One field of view of a urine filter membrane, 4× objective, 2028 × 1520 pixels.
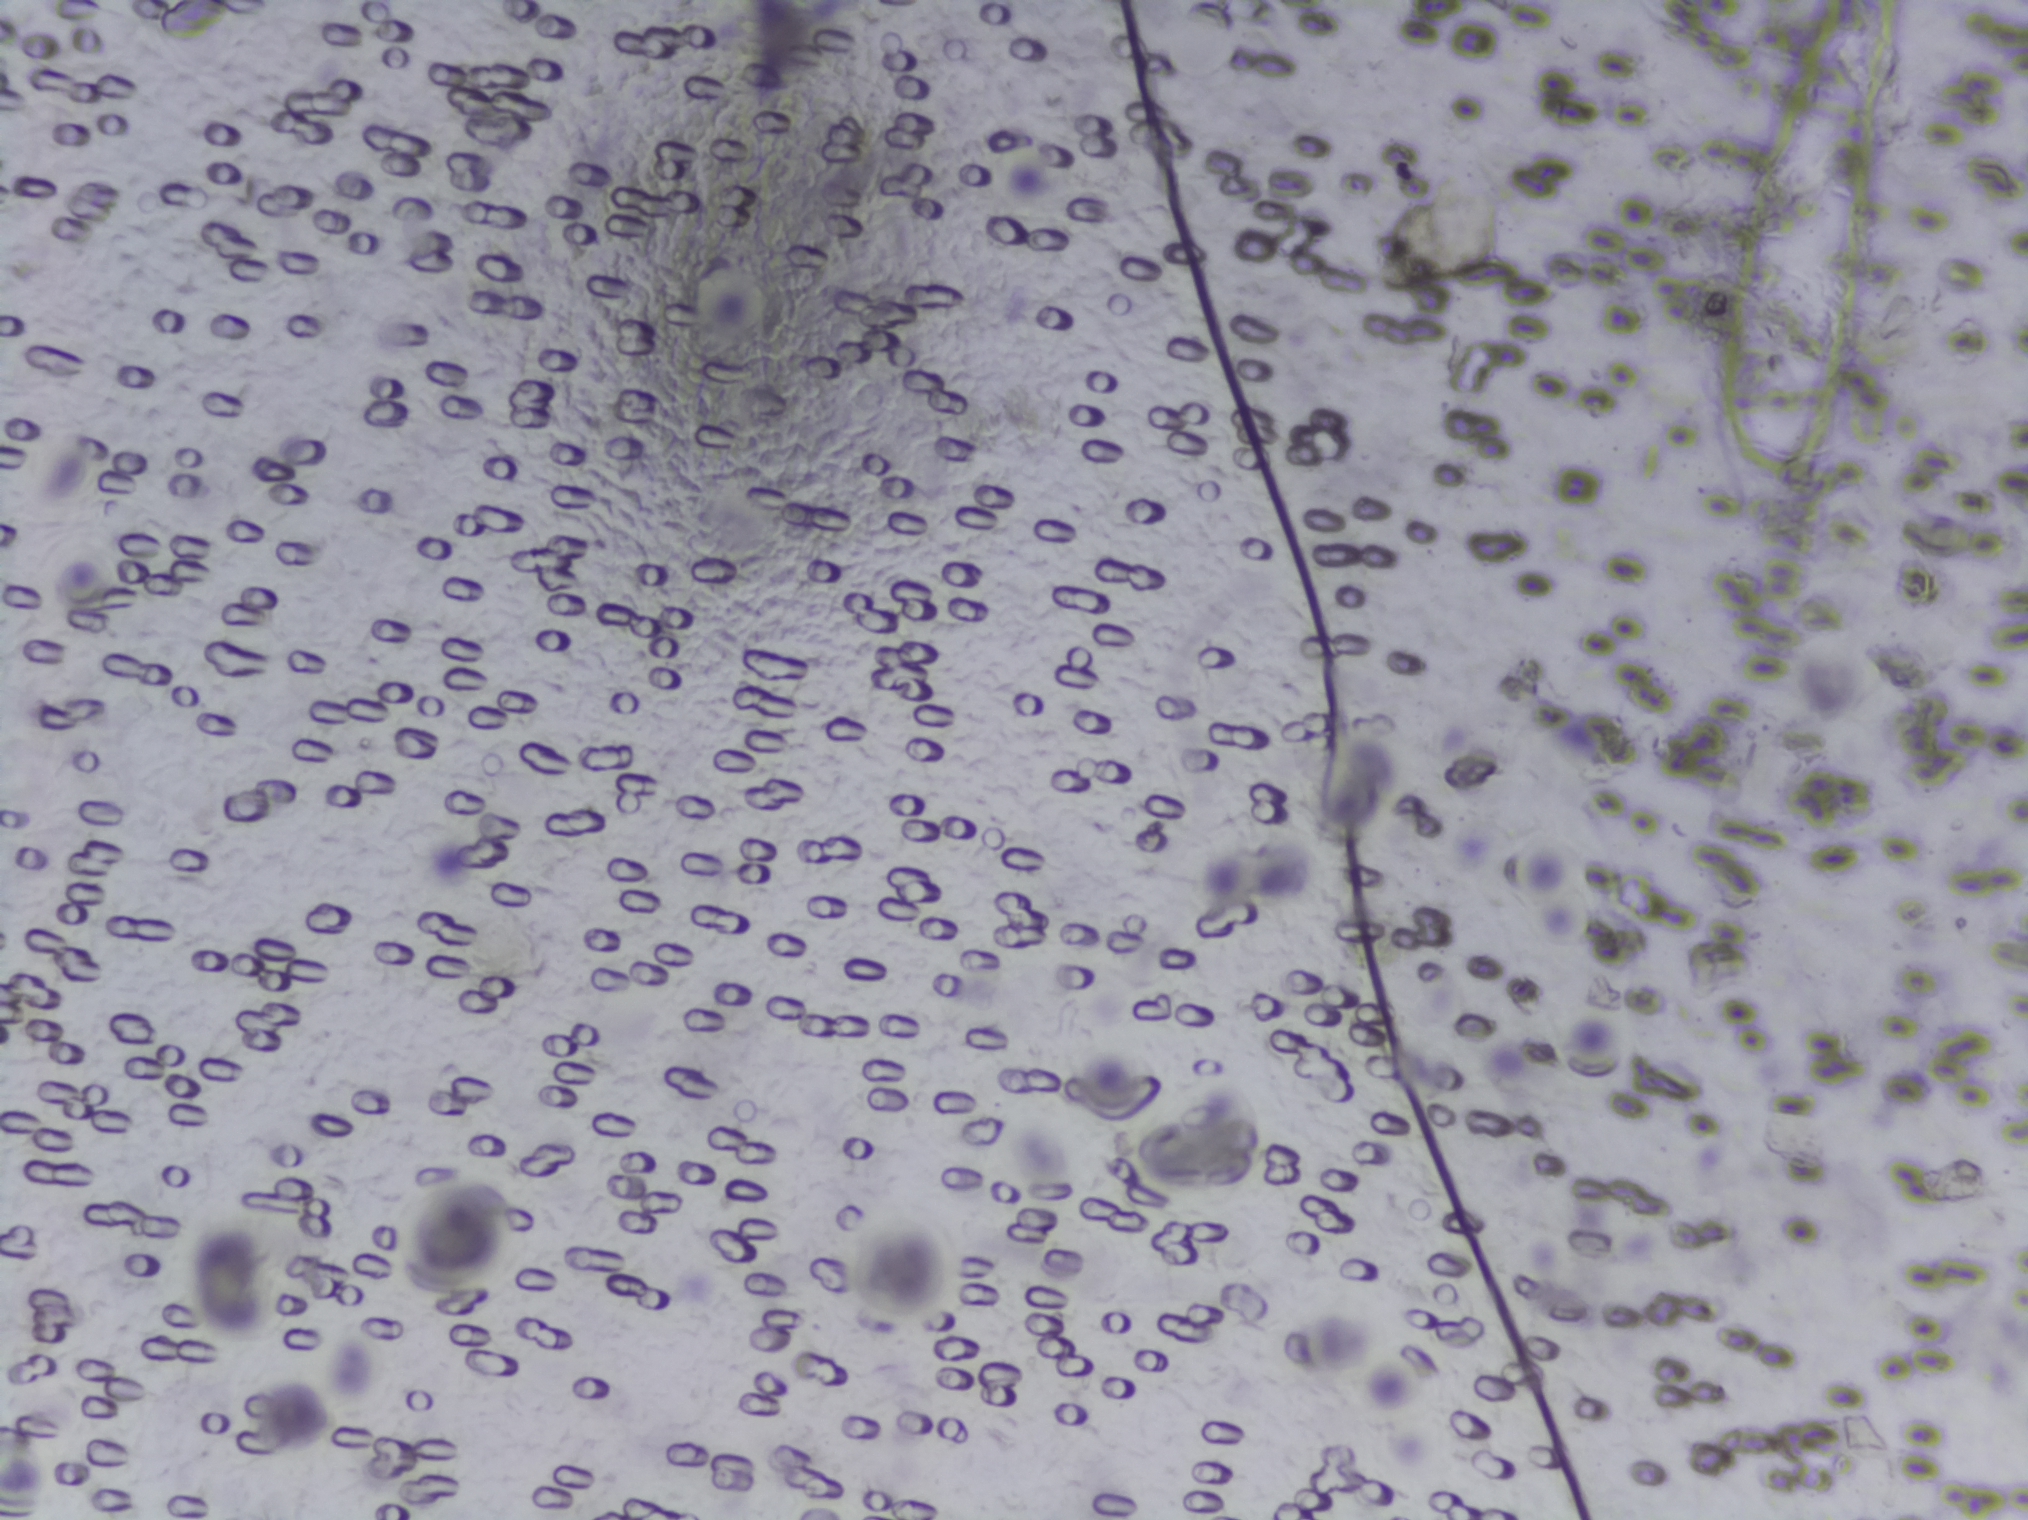
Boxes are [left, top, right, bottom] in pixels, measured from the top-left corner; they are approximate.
The expert annotation marks no Schistosoma egg in this field of view.